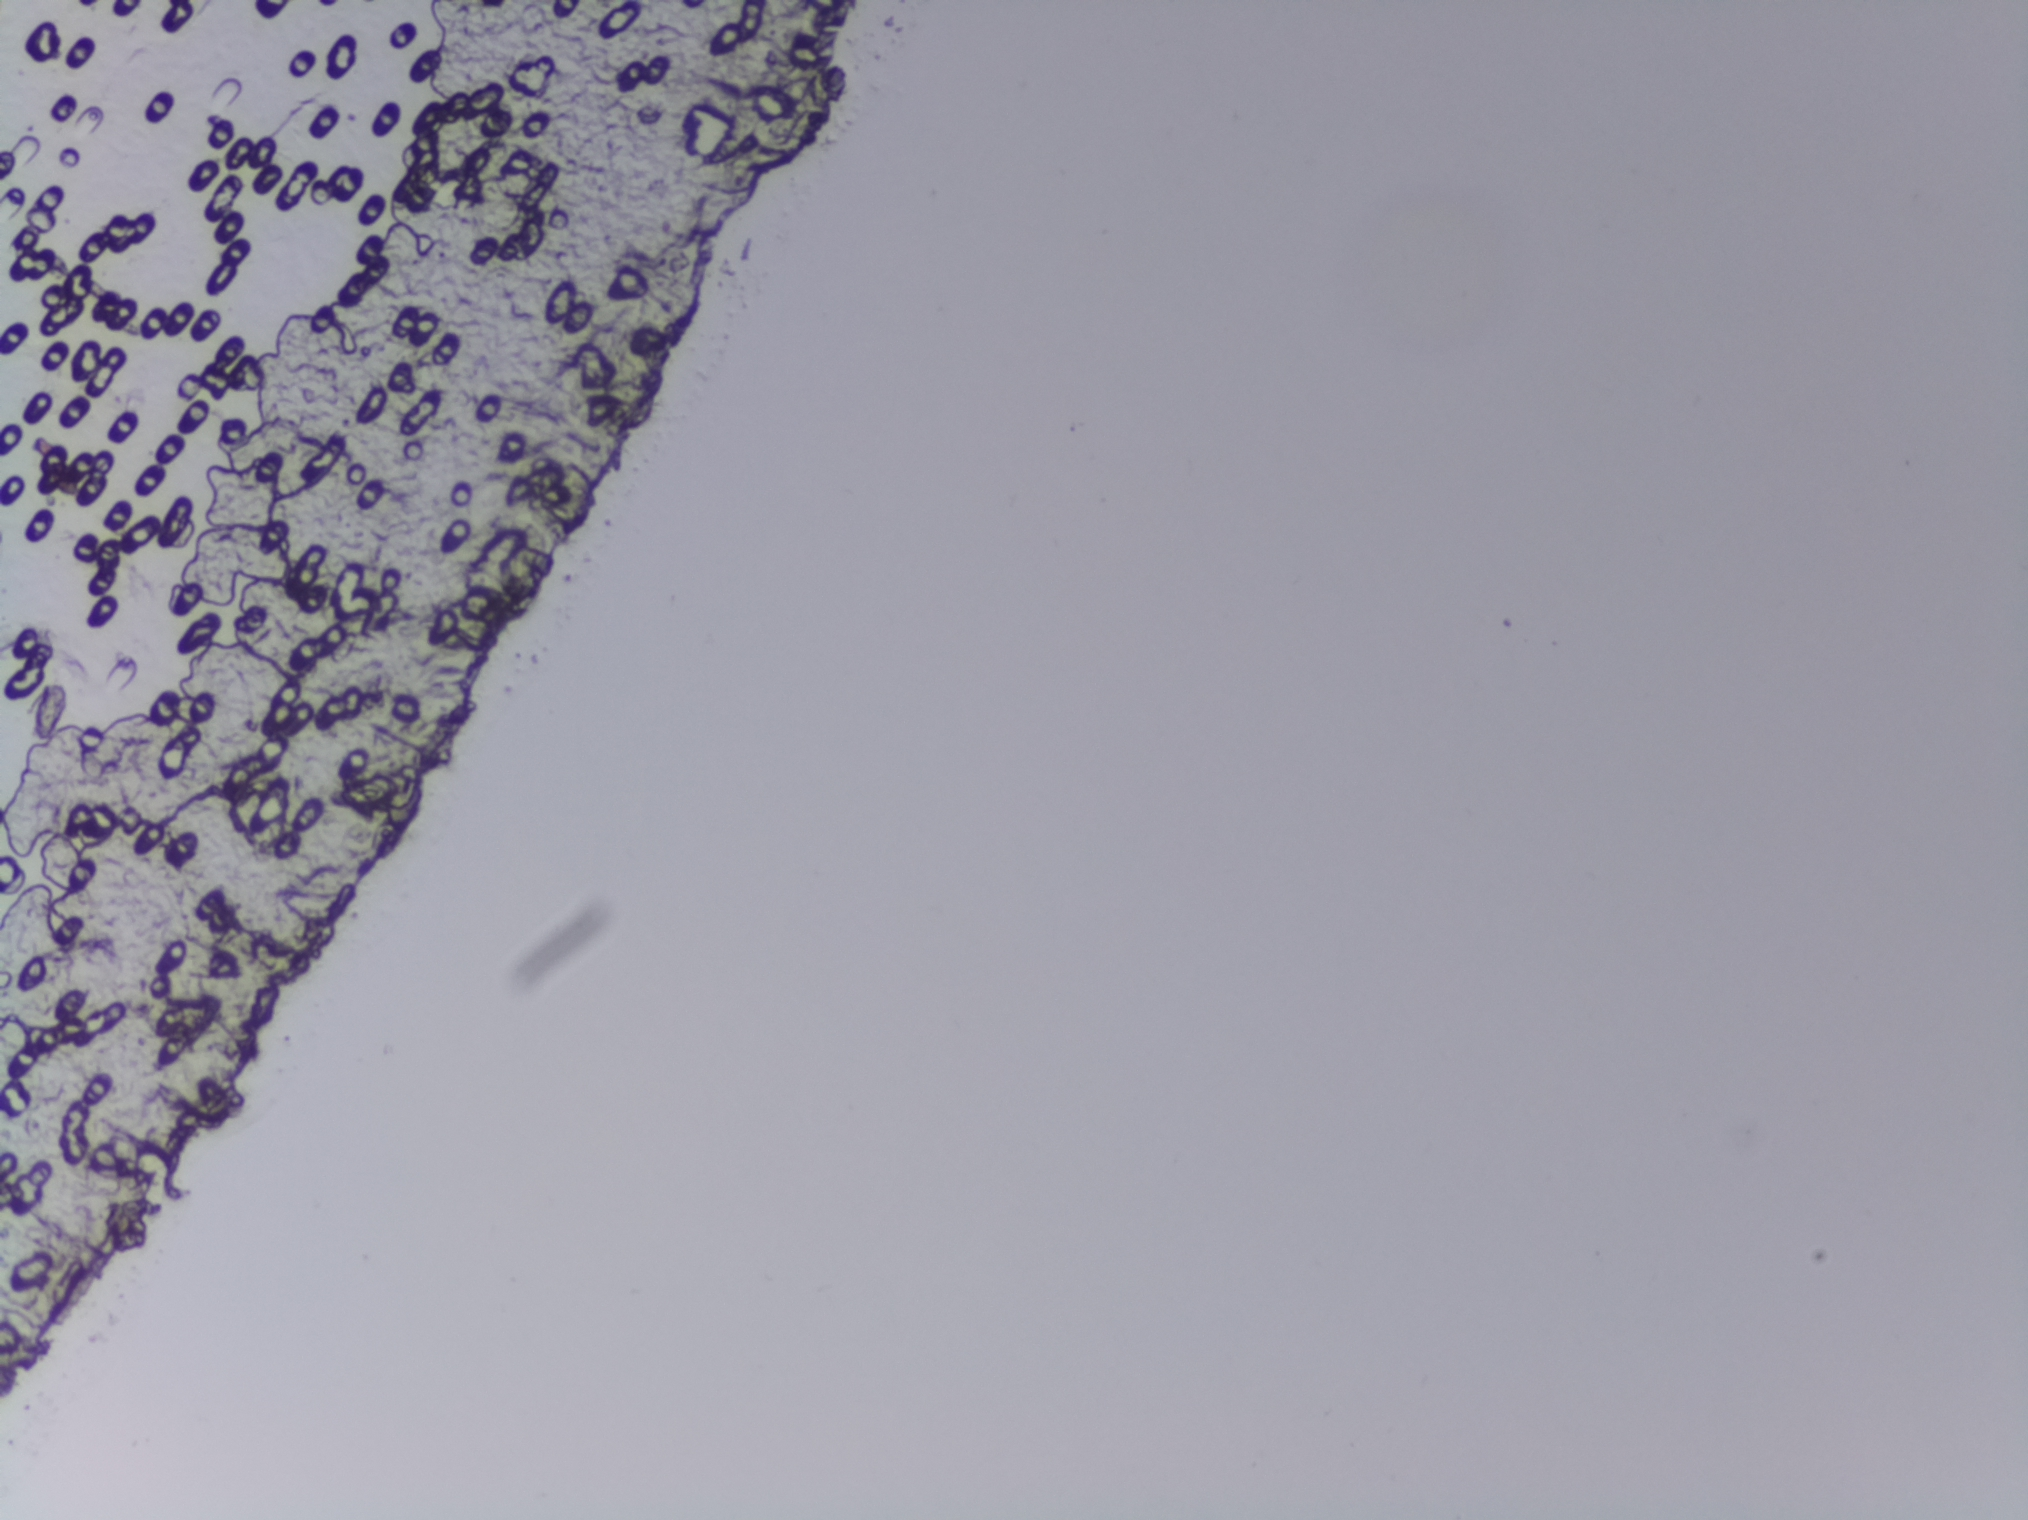
Microscope photograph (4× objective) of a membrane that a urine sample was filtered through. Field of view: about 1.5 mm wide and 1.1 mm high.
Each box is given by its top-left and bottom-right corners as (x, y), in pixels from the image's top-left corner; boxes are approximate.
The expert annotation marks no Schistosoma egg in this field of view.